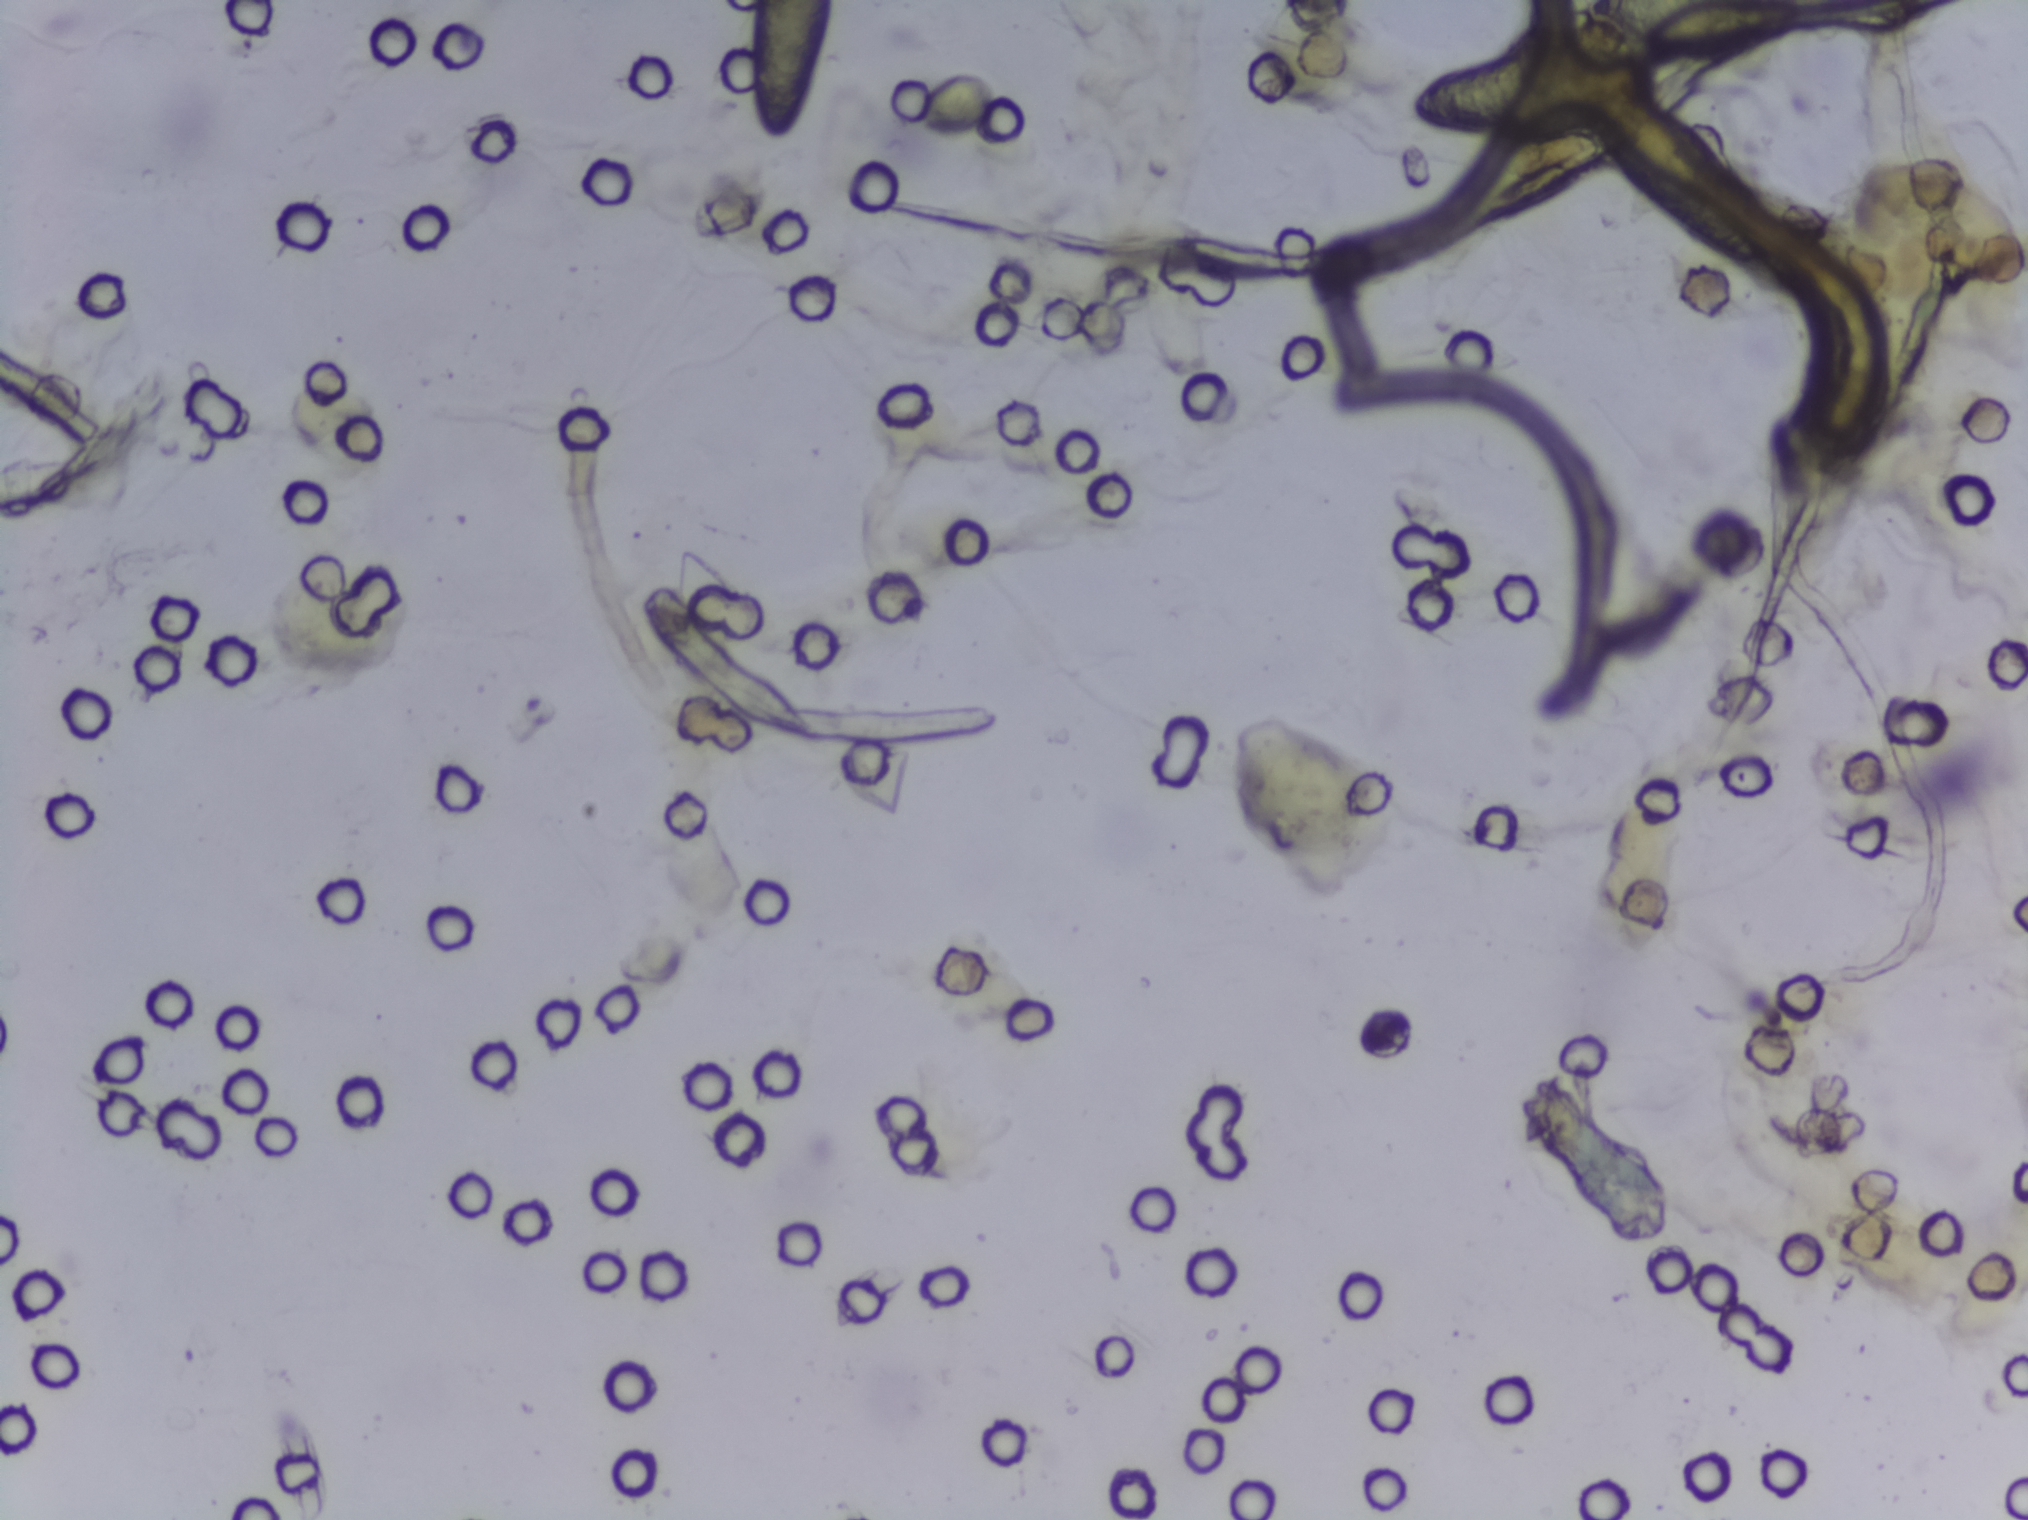
Urine filter membrane photographed through a 4× microscope objective.
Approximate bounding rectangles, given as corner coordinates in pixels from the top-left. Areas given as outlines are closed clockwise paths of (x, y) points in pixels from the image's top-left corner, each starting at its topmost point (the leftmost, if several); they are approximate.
The expert annotation outlines Schistosoma eggs in four areas, left to right: box (x1=745, y1=0, x2=835, y2=145) (reaching the top edge of the frame); outline (1588, 45), (1628, 47), (1636, 54), (1636, 83), (1657, 88), (1688, 110), (1747, 169), (1773, 212), (1770, 238), (1759, 254), (1716, 257), (1675, 237), (1614, 187), (1583, 127), (1485, 145), (1437, 132), (1409, 115), (1406, 97), (1444, 69); box (x1=1573, y1=0, x2=1823, y2=49) (reaching the top edge of the frame); box (x1=1861, y1=160, x2=2027, y2=278) (reaching the right edge of the frame). An outlined area can hold more than one egg.